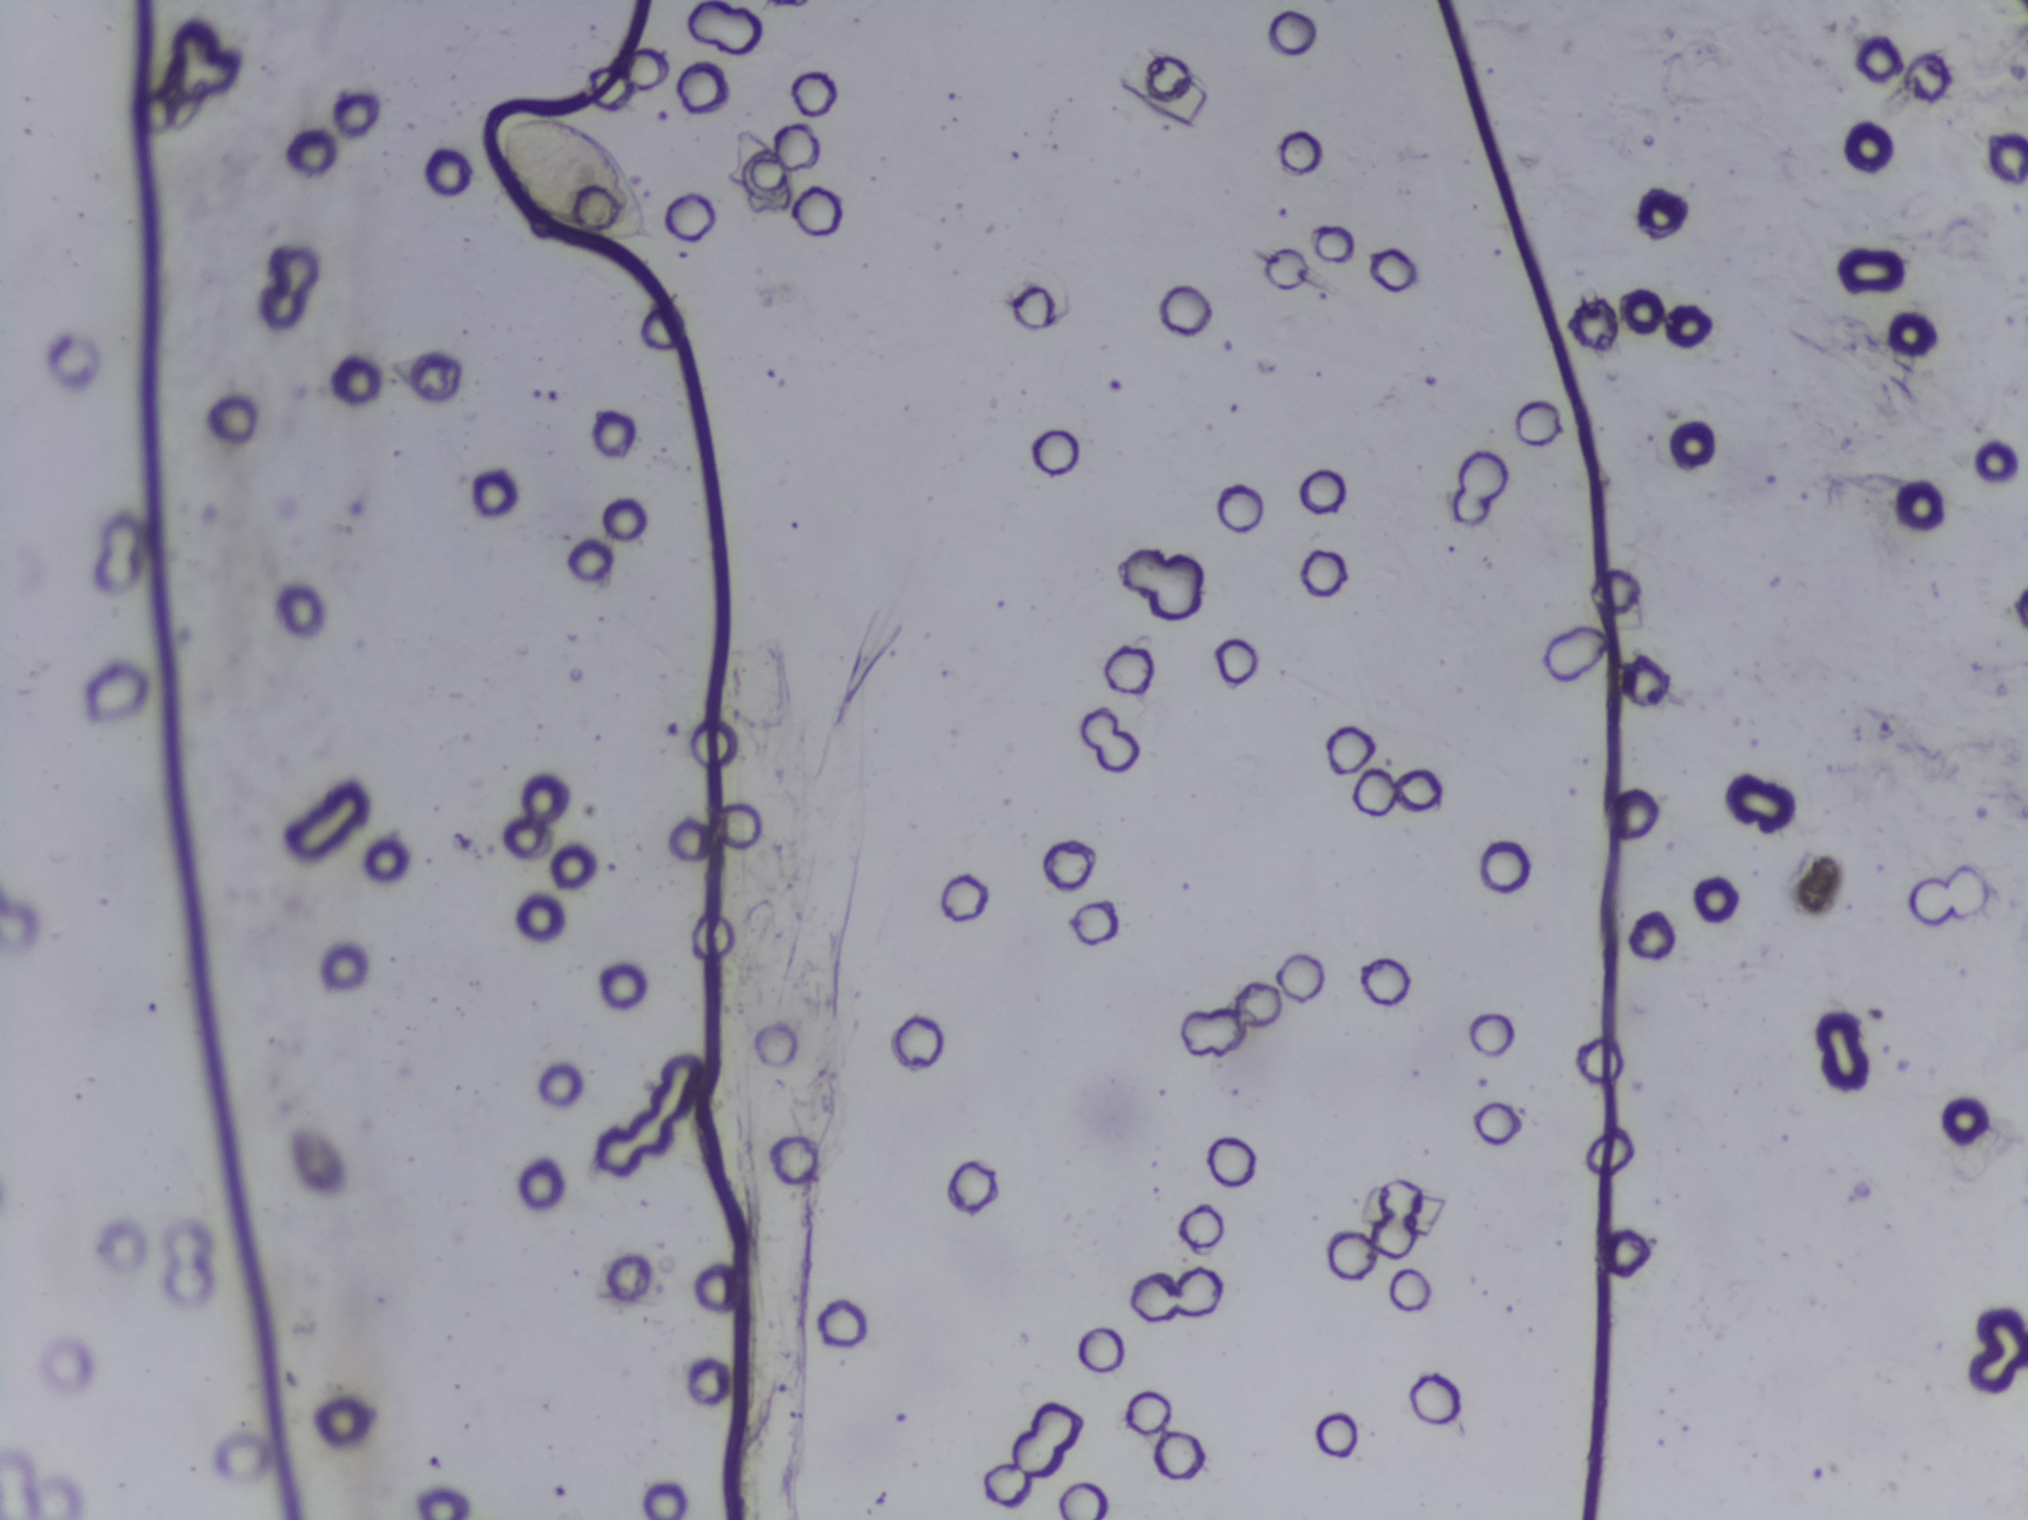
Photograph from an automated digital microscope: urine filter membrane, 4× objective. The image covers about 1.5 × 1.1 mm of the membrane.
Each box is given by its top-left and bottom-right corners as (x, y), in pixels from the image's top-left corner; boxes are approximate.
Schistosoma eggs, outlined areas: top-left (488, 107), bottom-right (660, 247). An outlined area can hold more than one egg.